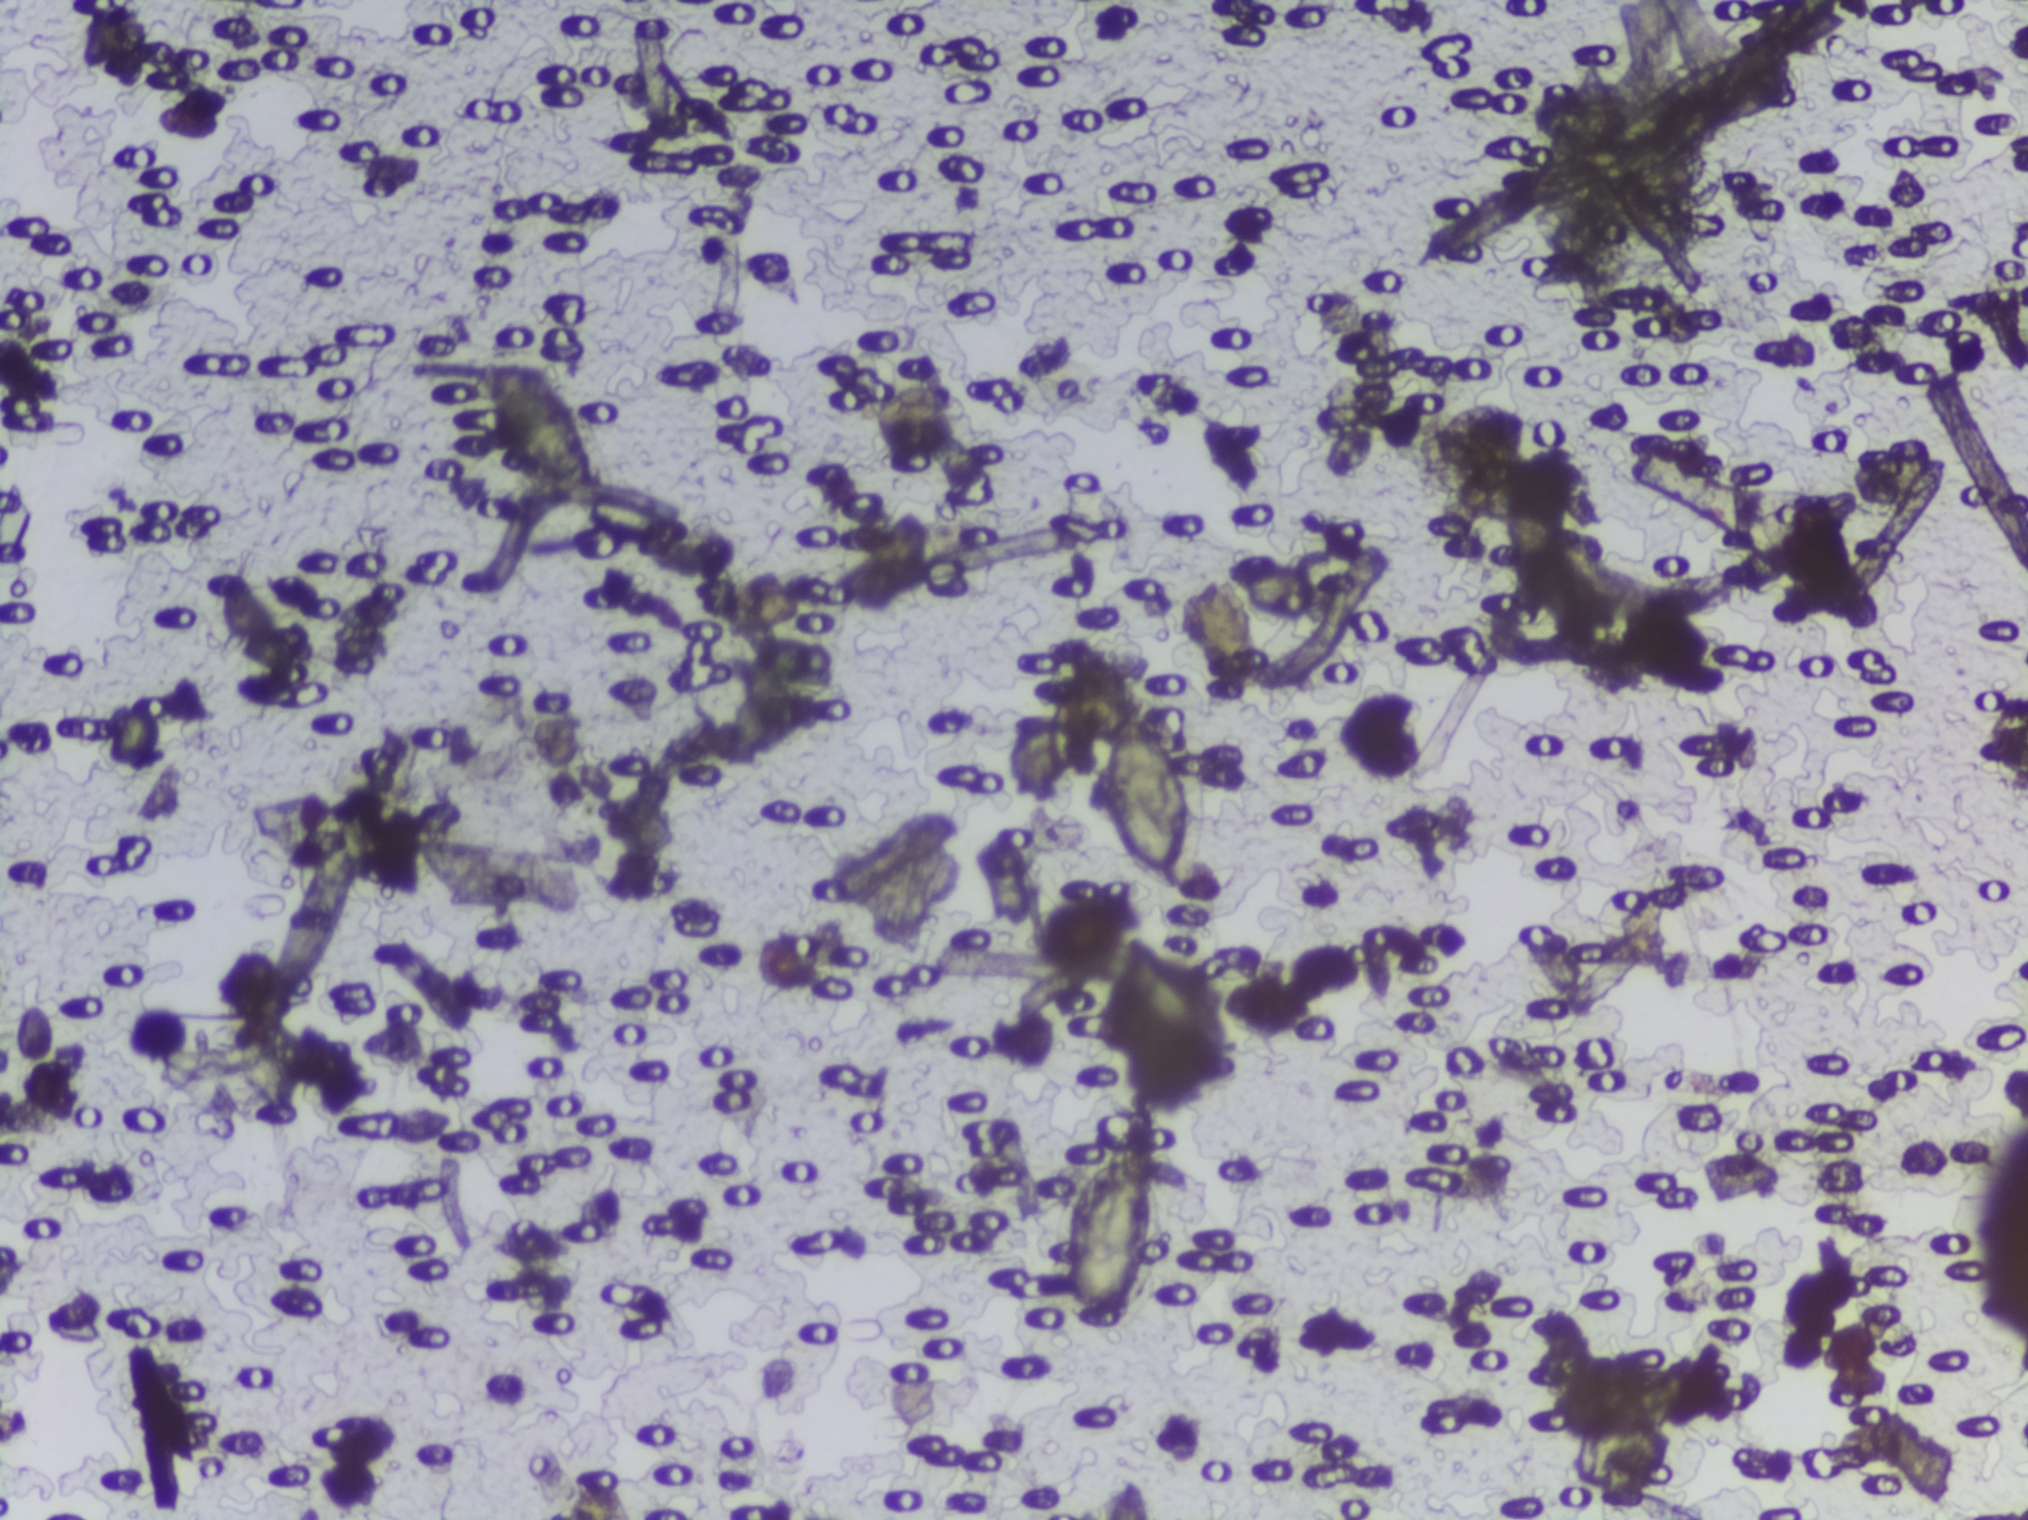
Urine filtration membrane under a 4× objective, photographed by an automated digital microscope.
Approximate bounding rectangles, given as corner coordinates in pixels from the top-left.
Findings: three areas outlined as Schistosoma eggs. Locations, left to right: (x1=483, y1=343, x2=604, y2=516); (x1=1039, y1=1139, x2=1186, y2=1346); (x1=1095, y1=698, x2=1223, y2=906). About 2.0% of the image's pixels are marked (the marked pixels themselves, not the boxes around them). An outlined area can hold more than one egg.